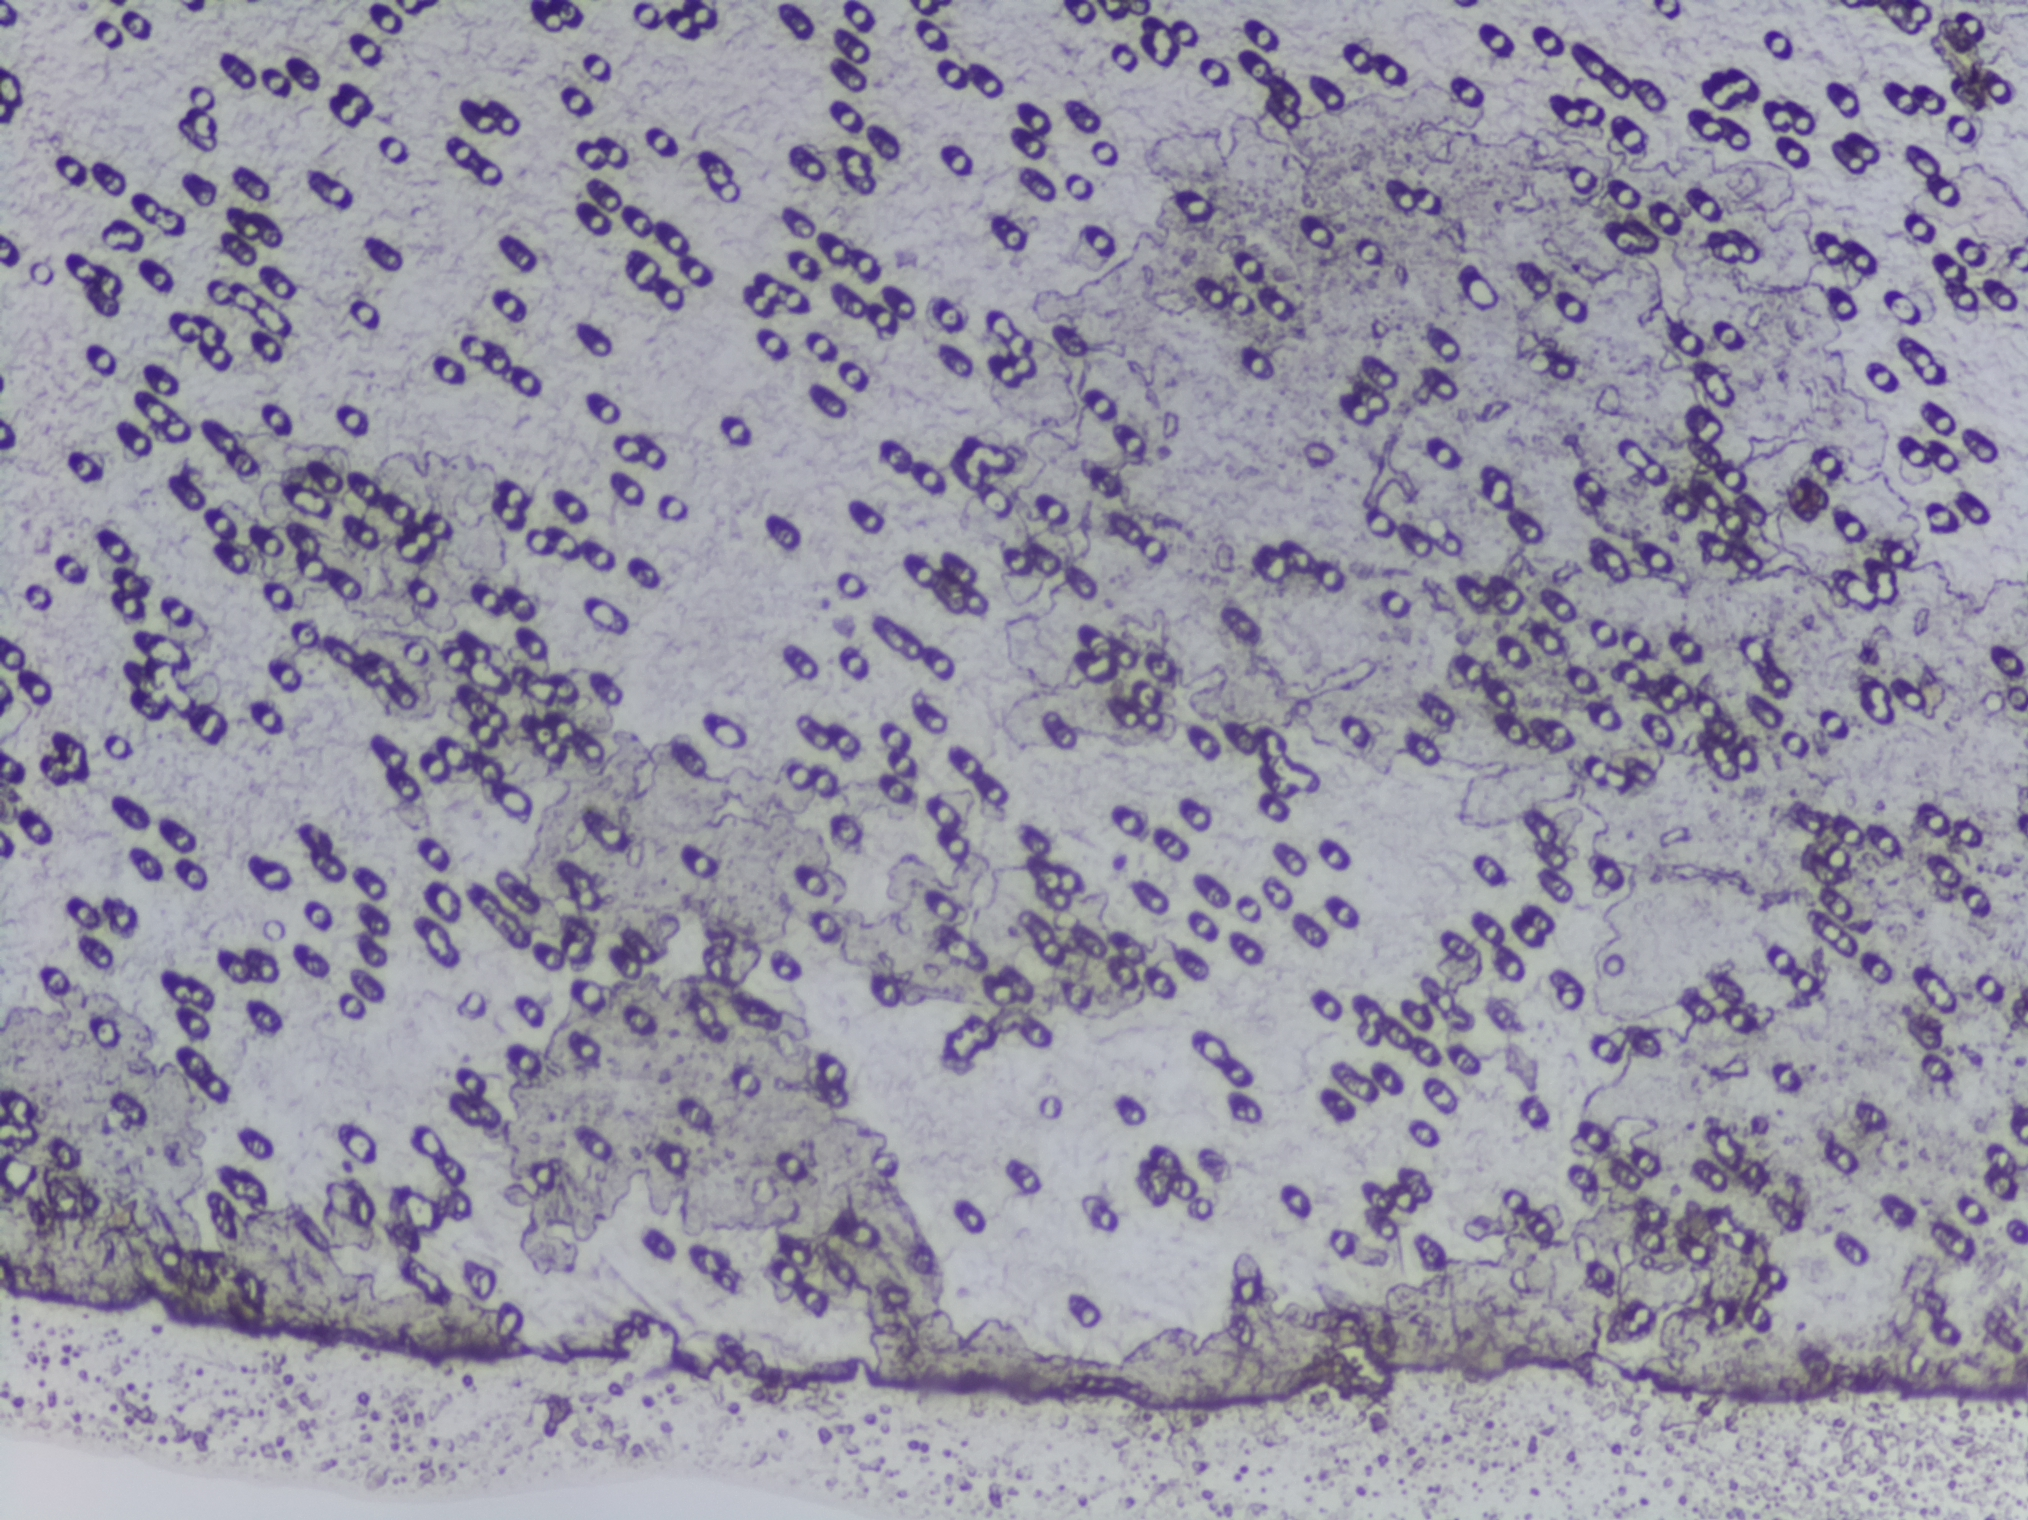
Photograph from an automated digital microscope: urine filter membrane, 4× objective.
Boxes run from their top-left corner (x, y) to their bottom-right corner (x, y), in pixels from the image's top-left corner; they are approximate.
No Schistosoma egg is outlined in this image's expert annotation.